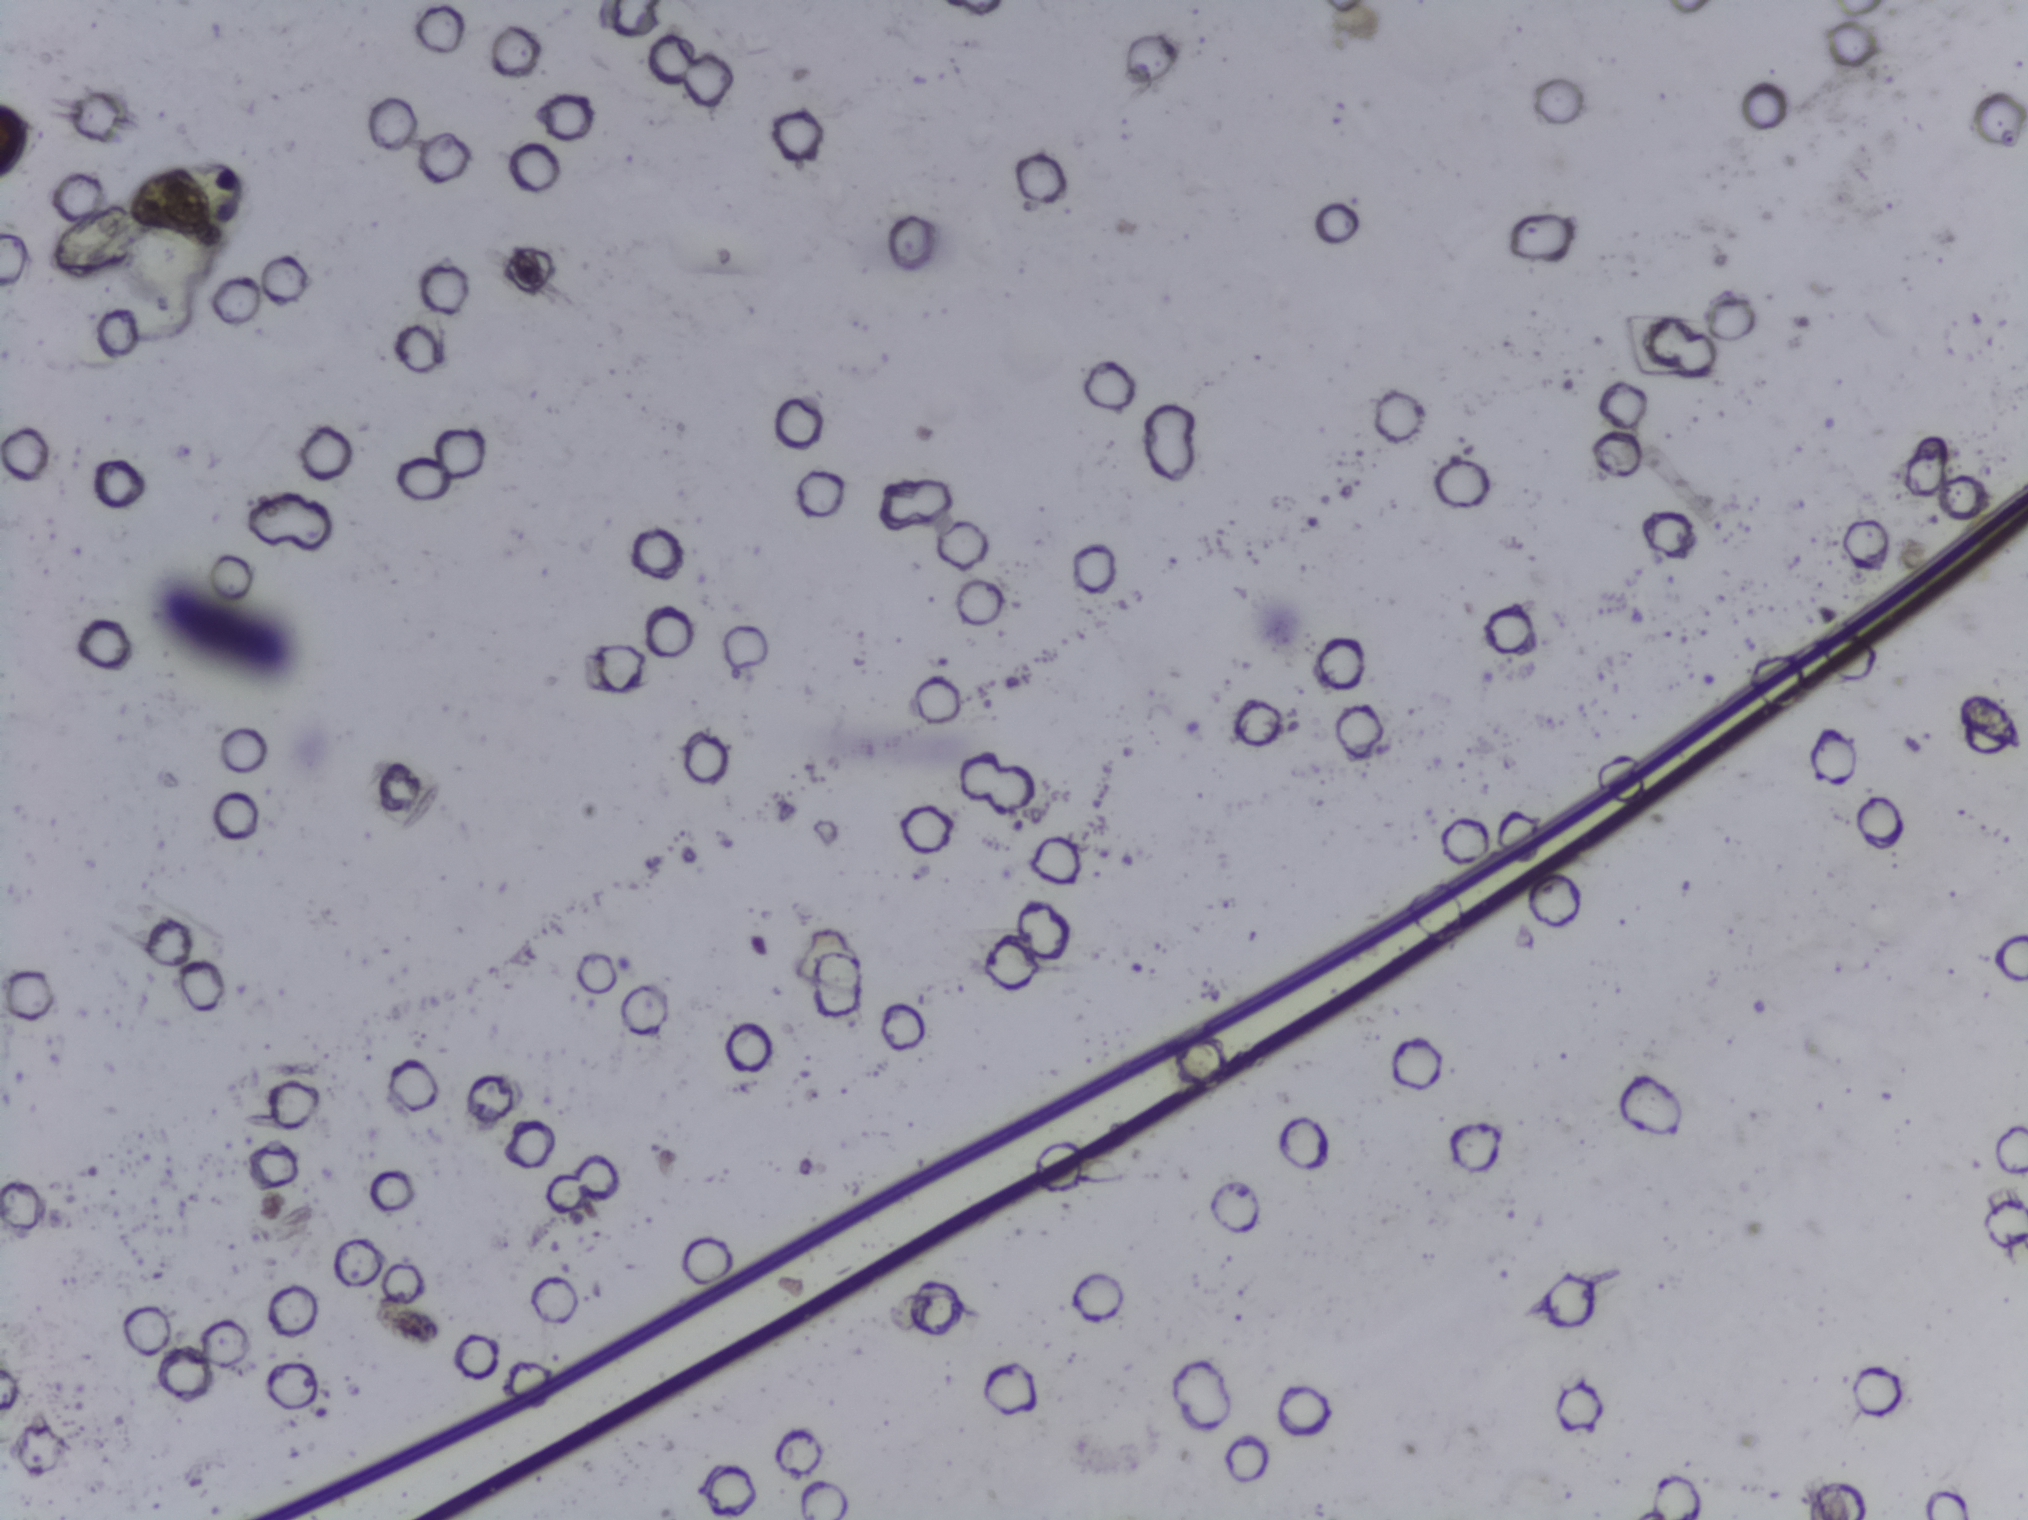
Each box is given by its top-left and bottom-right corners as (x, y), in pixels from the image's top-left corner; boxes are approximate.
No Schistosoma egg is outlined in this image's expert annotation.
Photomicrograph of a urine filtration membrane, 4× objective.